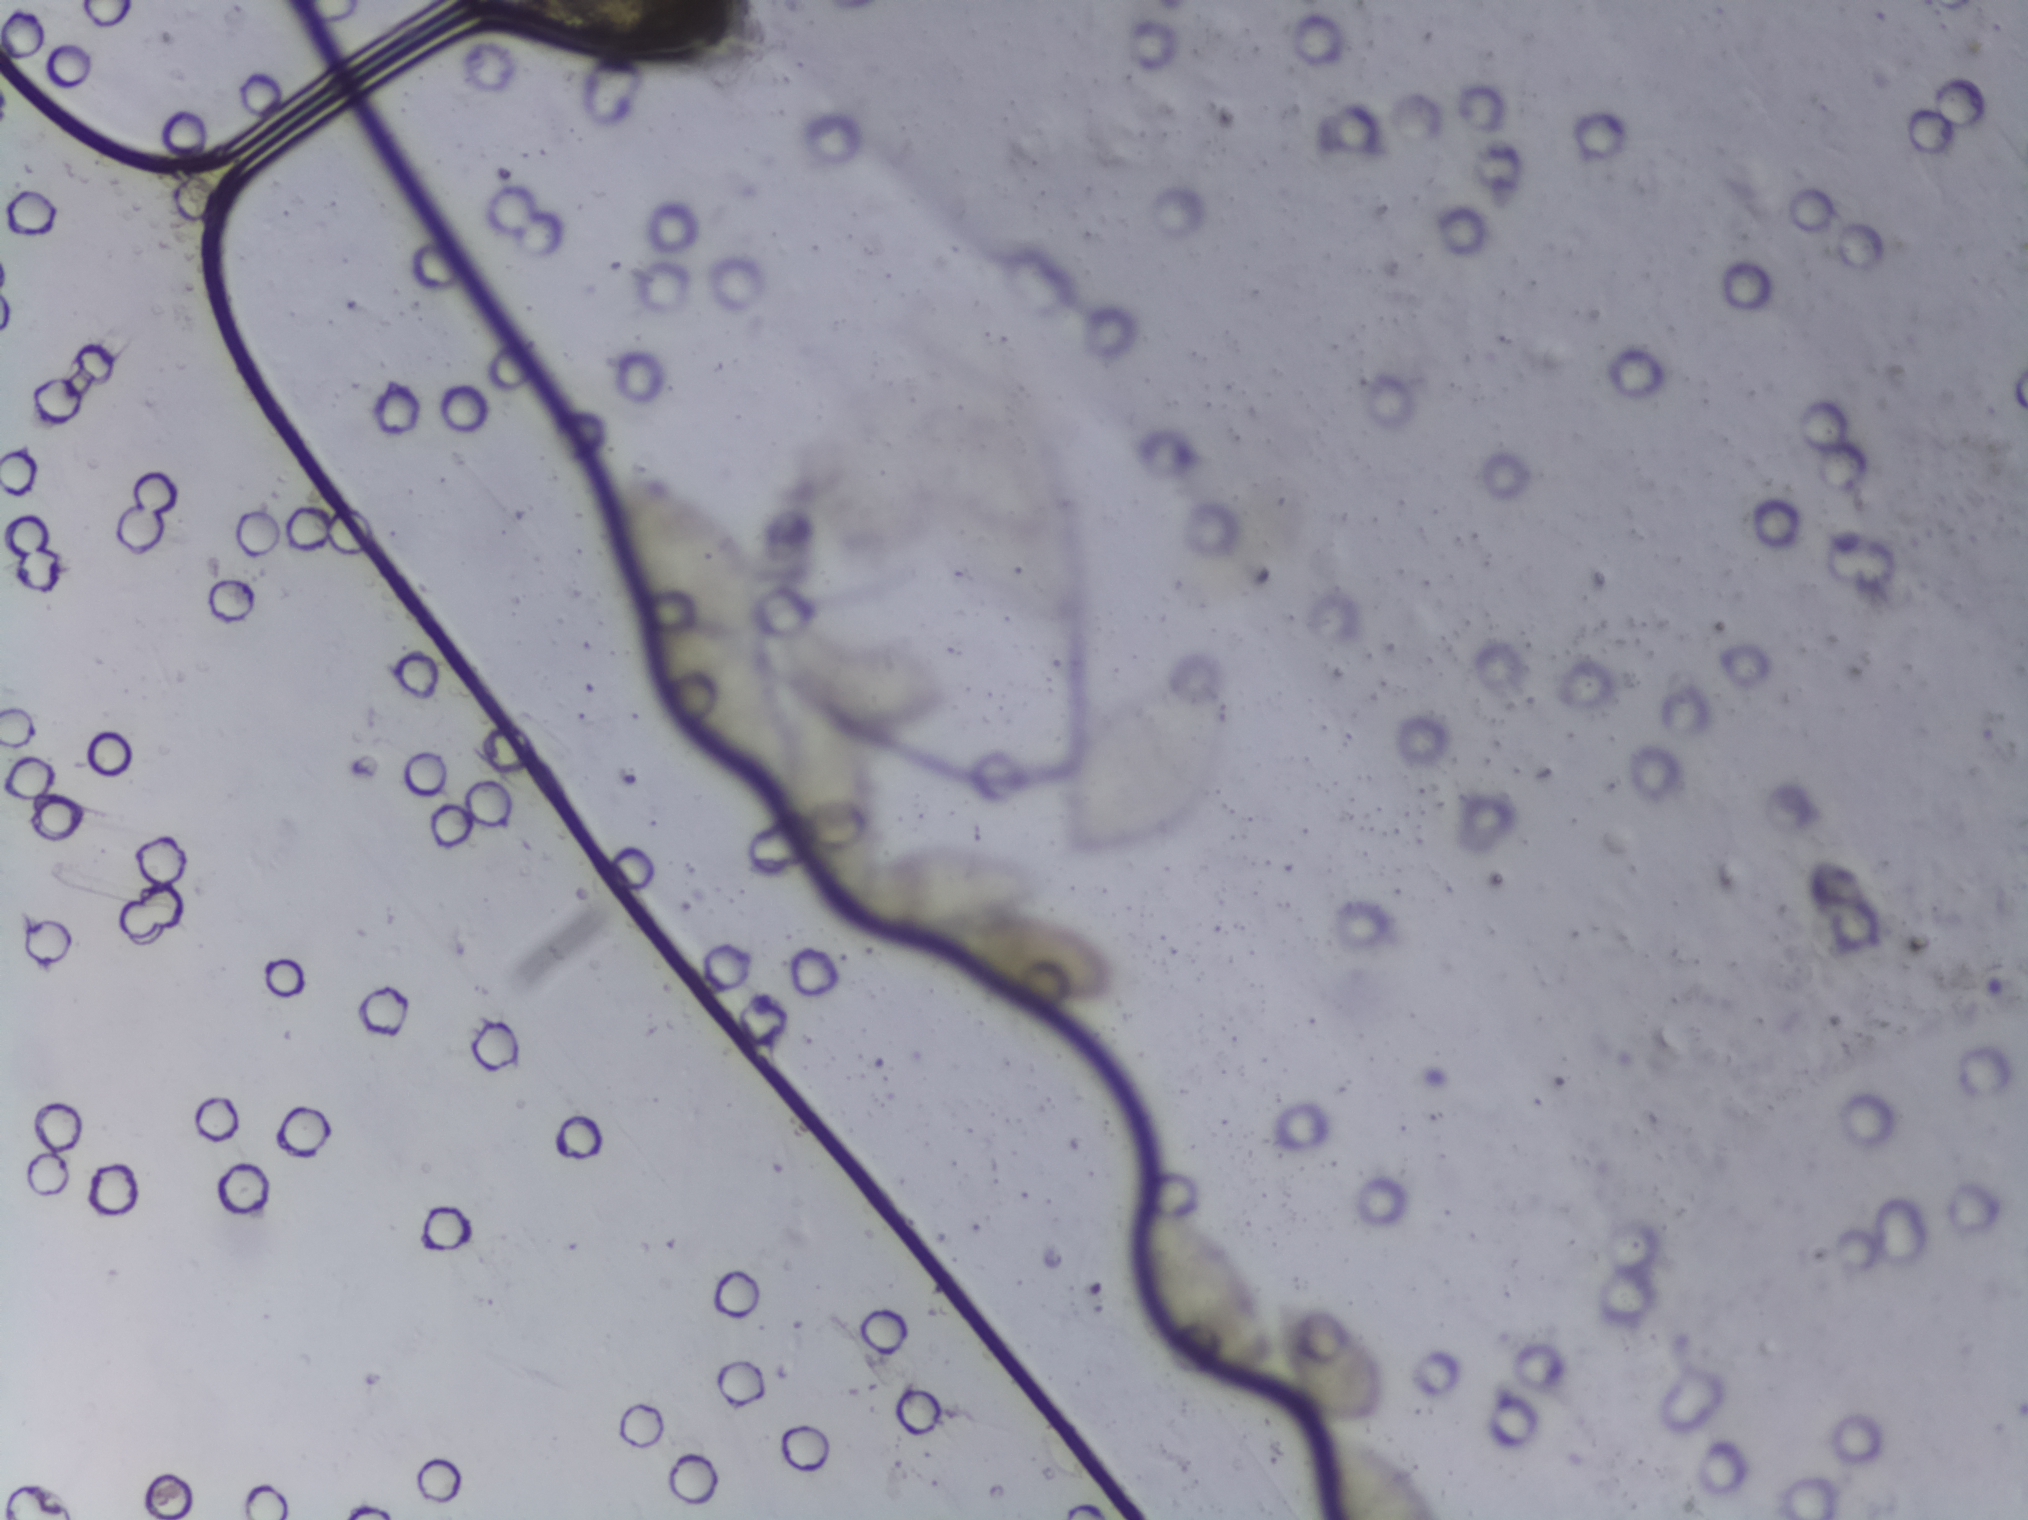
Urine filtration membrane under a 4× objective, photographed by an automated digital microscope. Field of view: about 1.5 mm wide and 1.1 mm high.
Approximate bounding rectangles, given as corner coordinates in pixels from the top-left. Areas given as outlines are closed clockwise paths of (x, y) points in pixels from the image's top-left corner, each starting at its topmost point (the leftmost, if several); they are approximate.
The expert annotation outlines Schistosoma eggs in three areas, left to right: outline (630, 465), (647, 465), (707, 501), (761, 555), (768, 574), (768, 672), (797, 676), (859, 728), (874, 769), (881, 848), (906, 841), (982, 841), (1057, 873), (1061, 886), (1025, 908), (1090, 925), (1116, 965), (1116, 985), (1107, 999), (1068, 1016), (1009, 1014), (985, 999), (914, 977), (887, 960), (879, 939), (844, 920), (794, 857), (769, 790), (735, 773), (652, 676), (644, 596), (620, 567), (606, 524), (608, 484) (a cluster of eggs); box (x1=1059, y1=655, x2=1236, y2=858); outline (1148, 1185), (1179, 1196), (1232, 1242), (1268, 1295), (1275, 1333), (1273, 1297), (1279, 1295), (1323, 1297), (1366, 1326), (1385, 1354), (1387, 1407), (1352, 1431), (1415, 1468), (1438, 1501), (1440, 1519), (1331, 1517), (1319, 1471), (1320, 1422), (1307, 1414), (1285, 1378), (1278, 1340), (1277, 1378), (1258, 1392), (1210, 1375), (1171, 1348), (1144, 1300), (1132, 1235) (reaching the bottom edge of the frame). Eggs that touch can end up inside the same outlined area.